Urine filter membrane photographed through a 4× microscope objective.
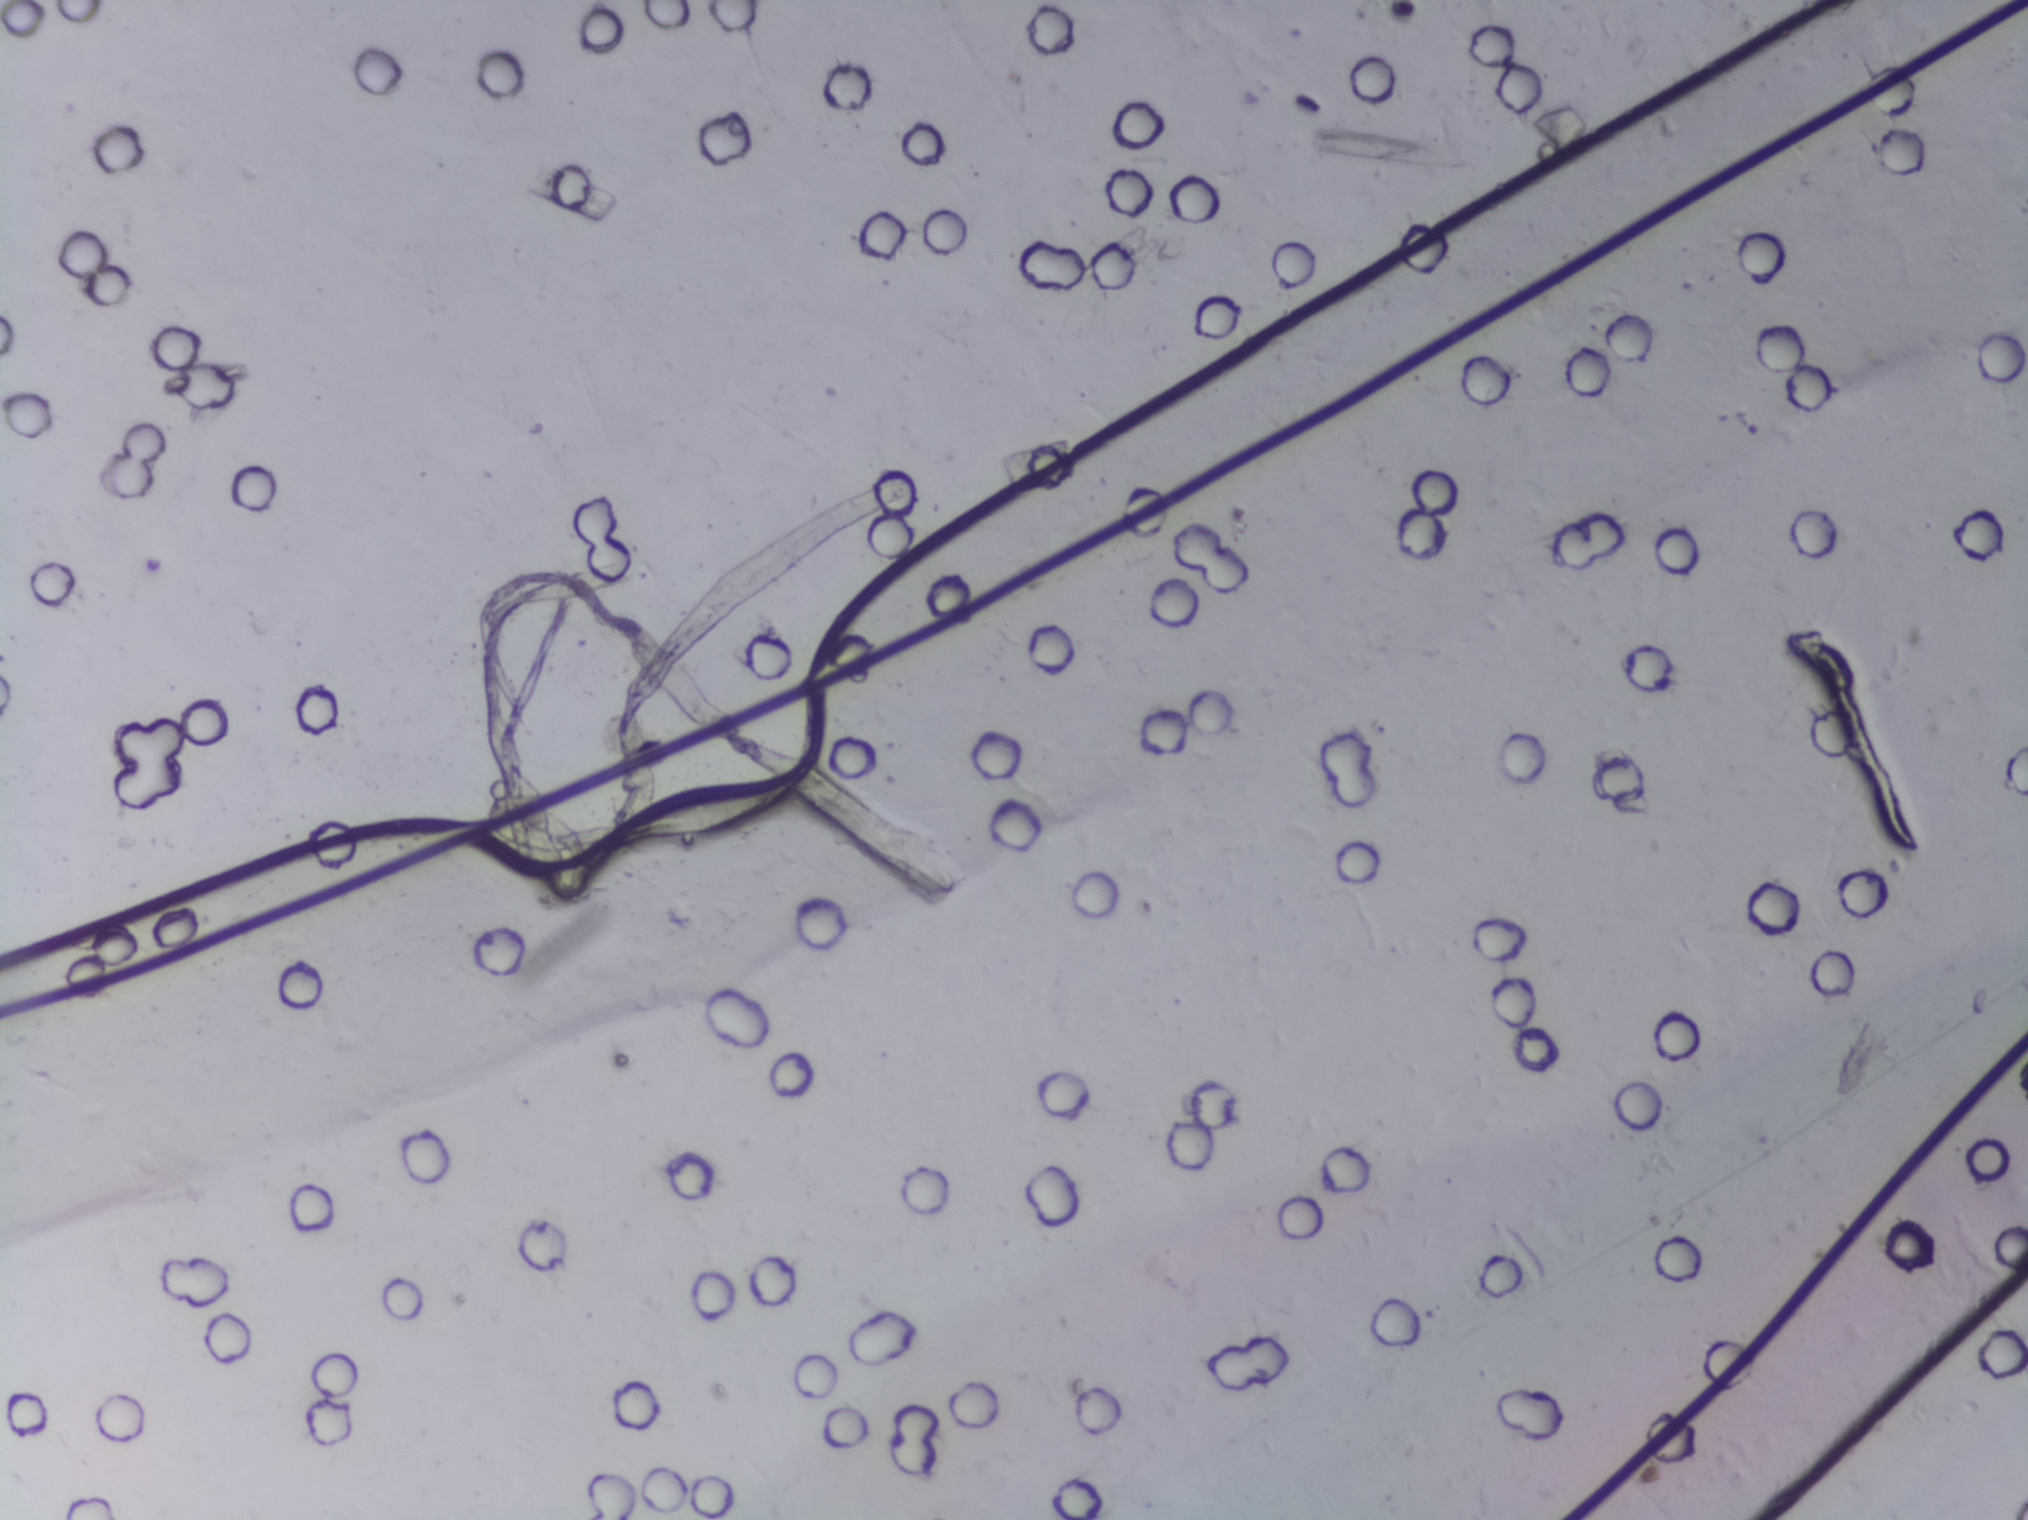
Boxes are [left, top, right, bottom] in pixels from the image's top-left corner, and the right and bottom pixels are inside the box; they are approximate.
Schistosoma eggs: none outlined.